Photomicrograph of a urine filtration membrane, 4× objective.
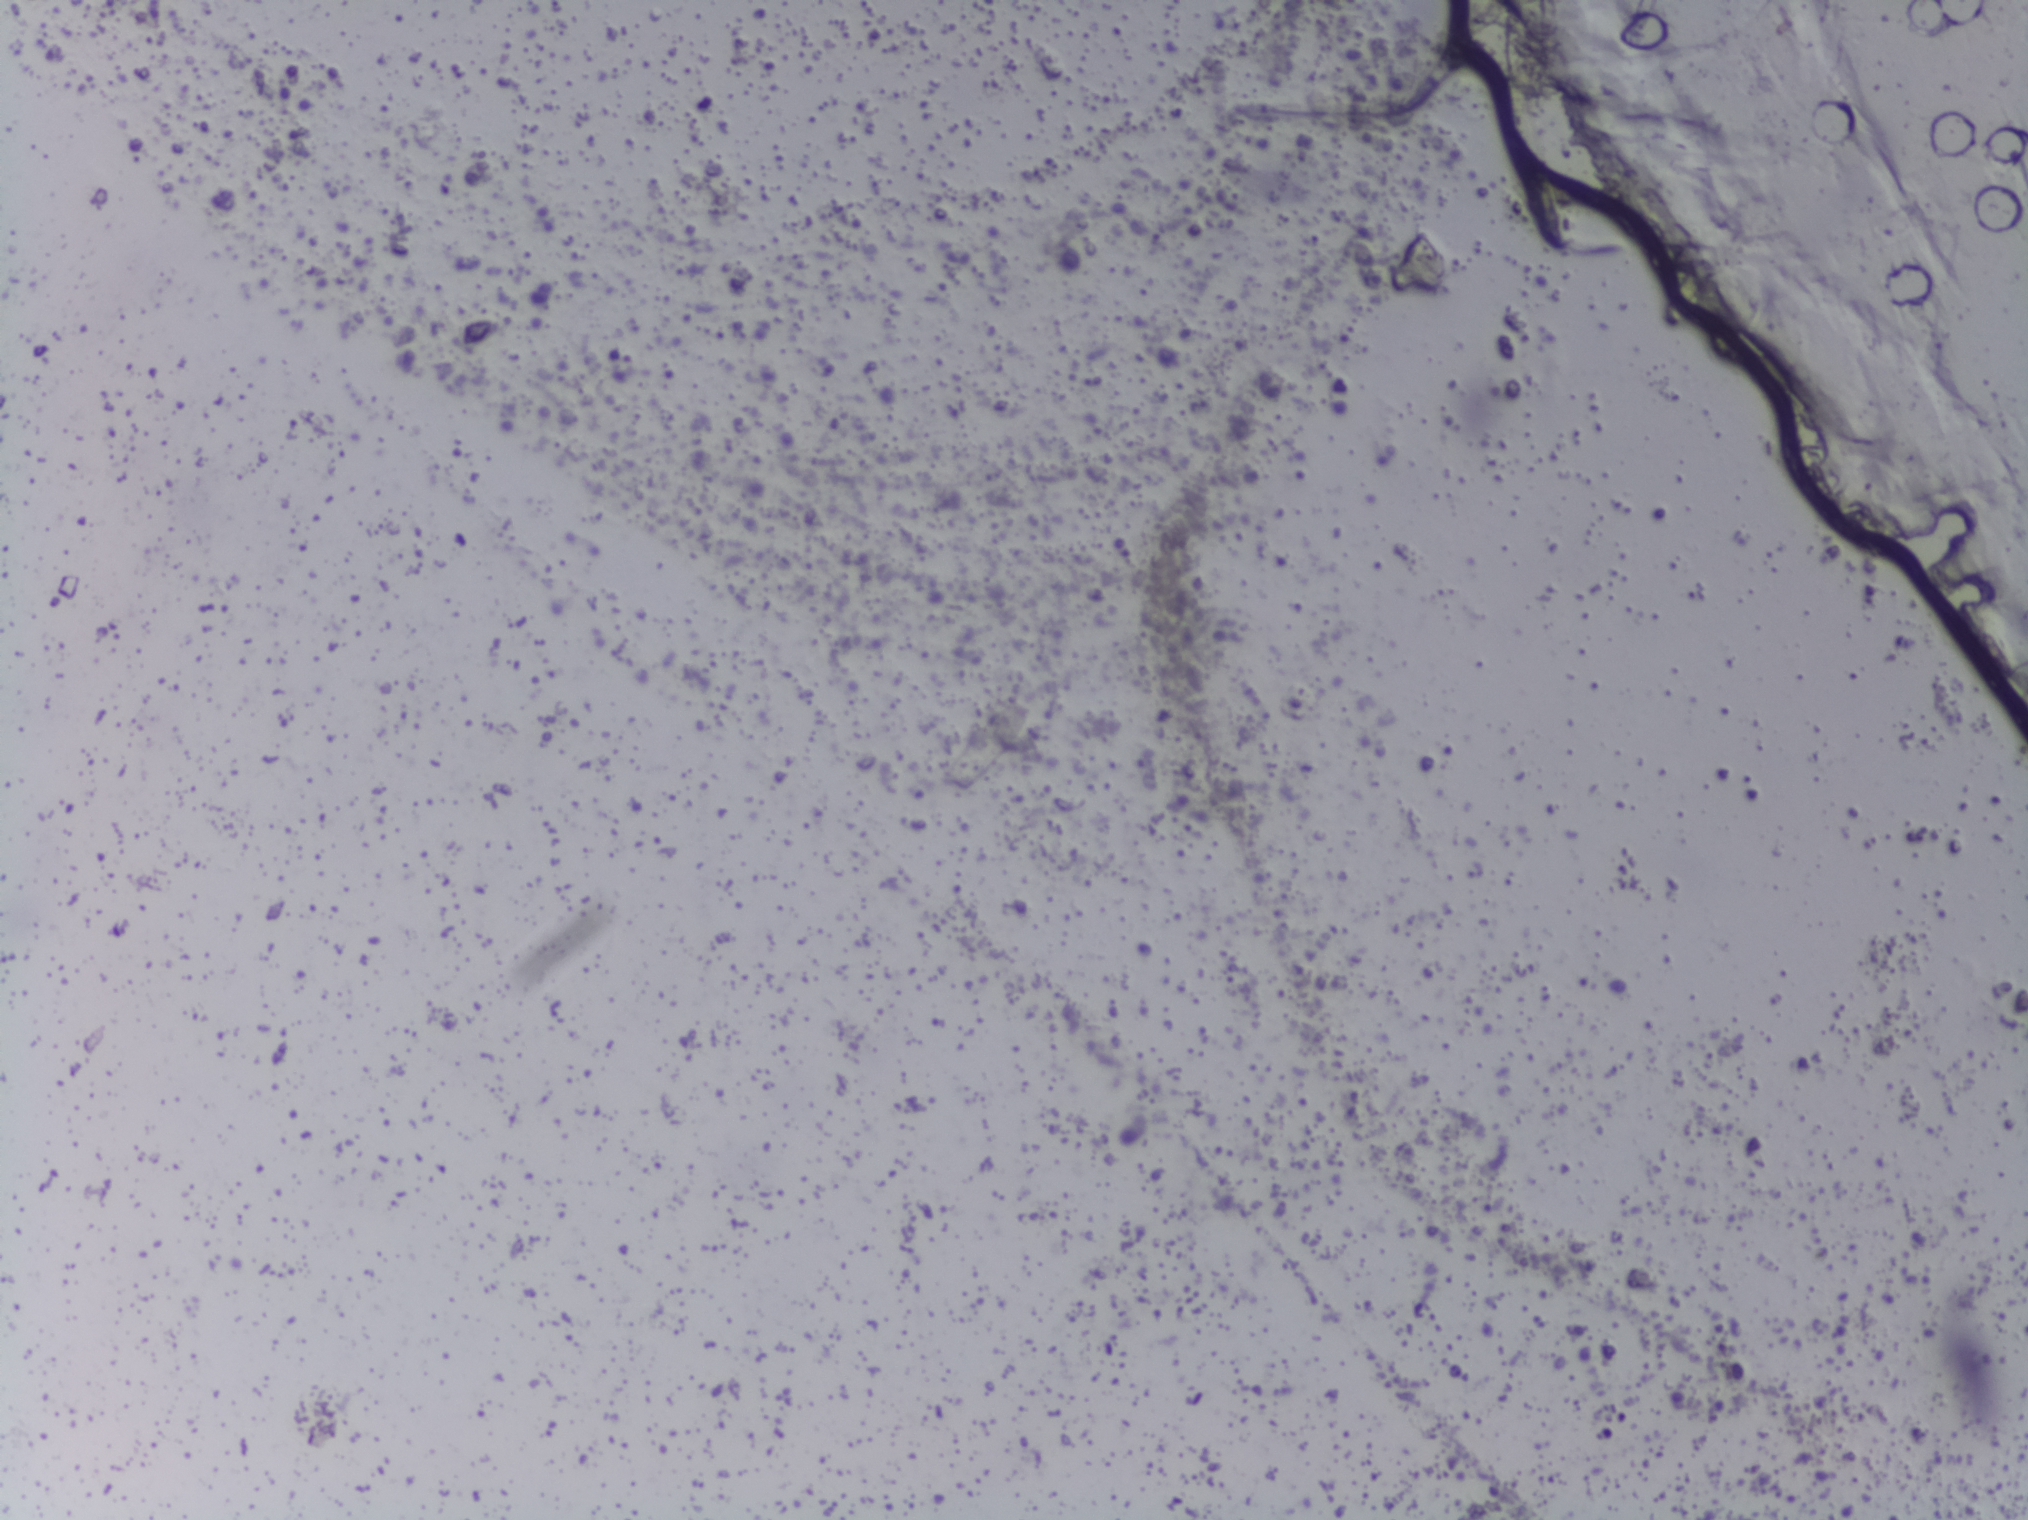
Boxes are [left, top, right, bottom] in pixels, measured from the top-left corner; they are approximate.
The expert annotation outlines no Schistosoma egg in this image.